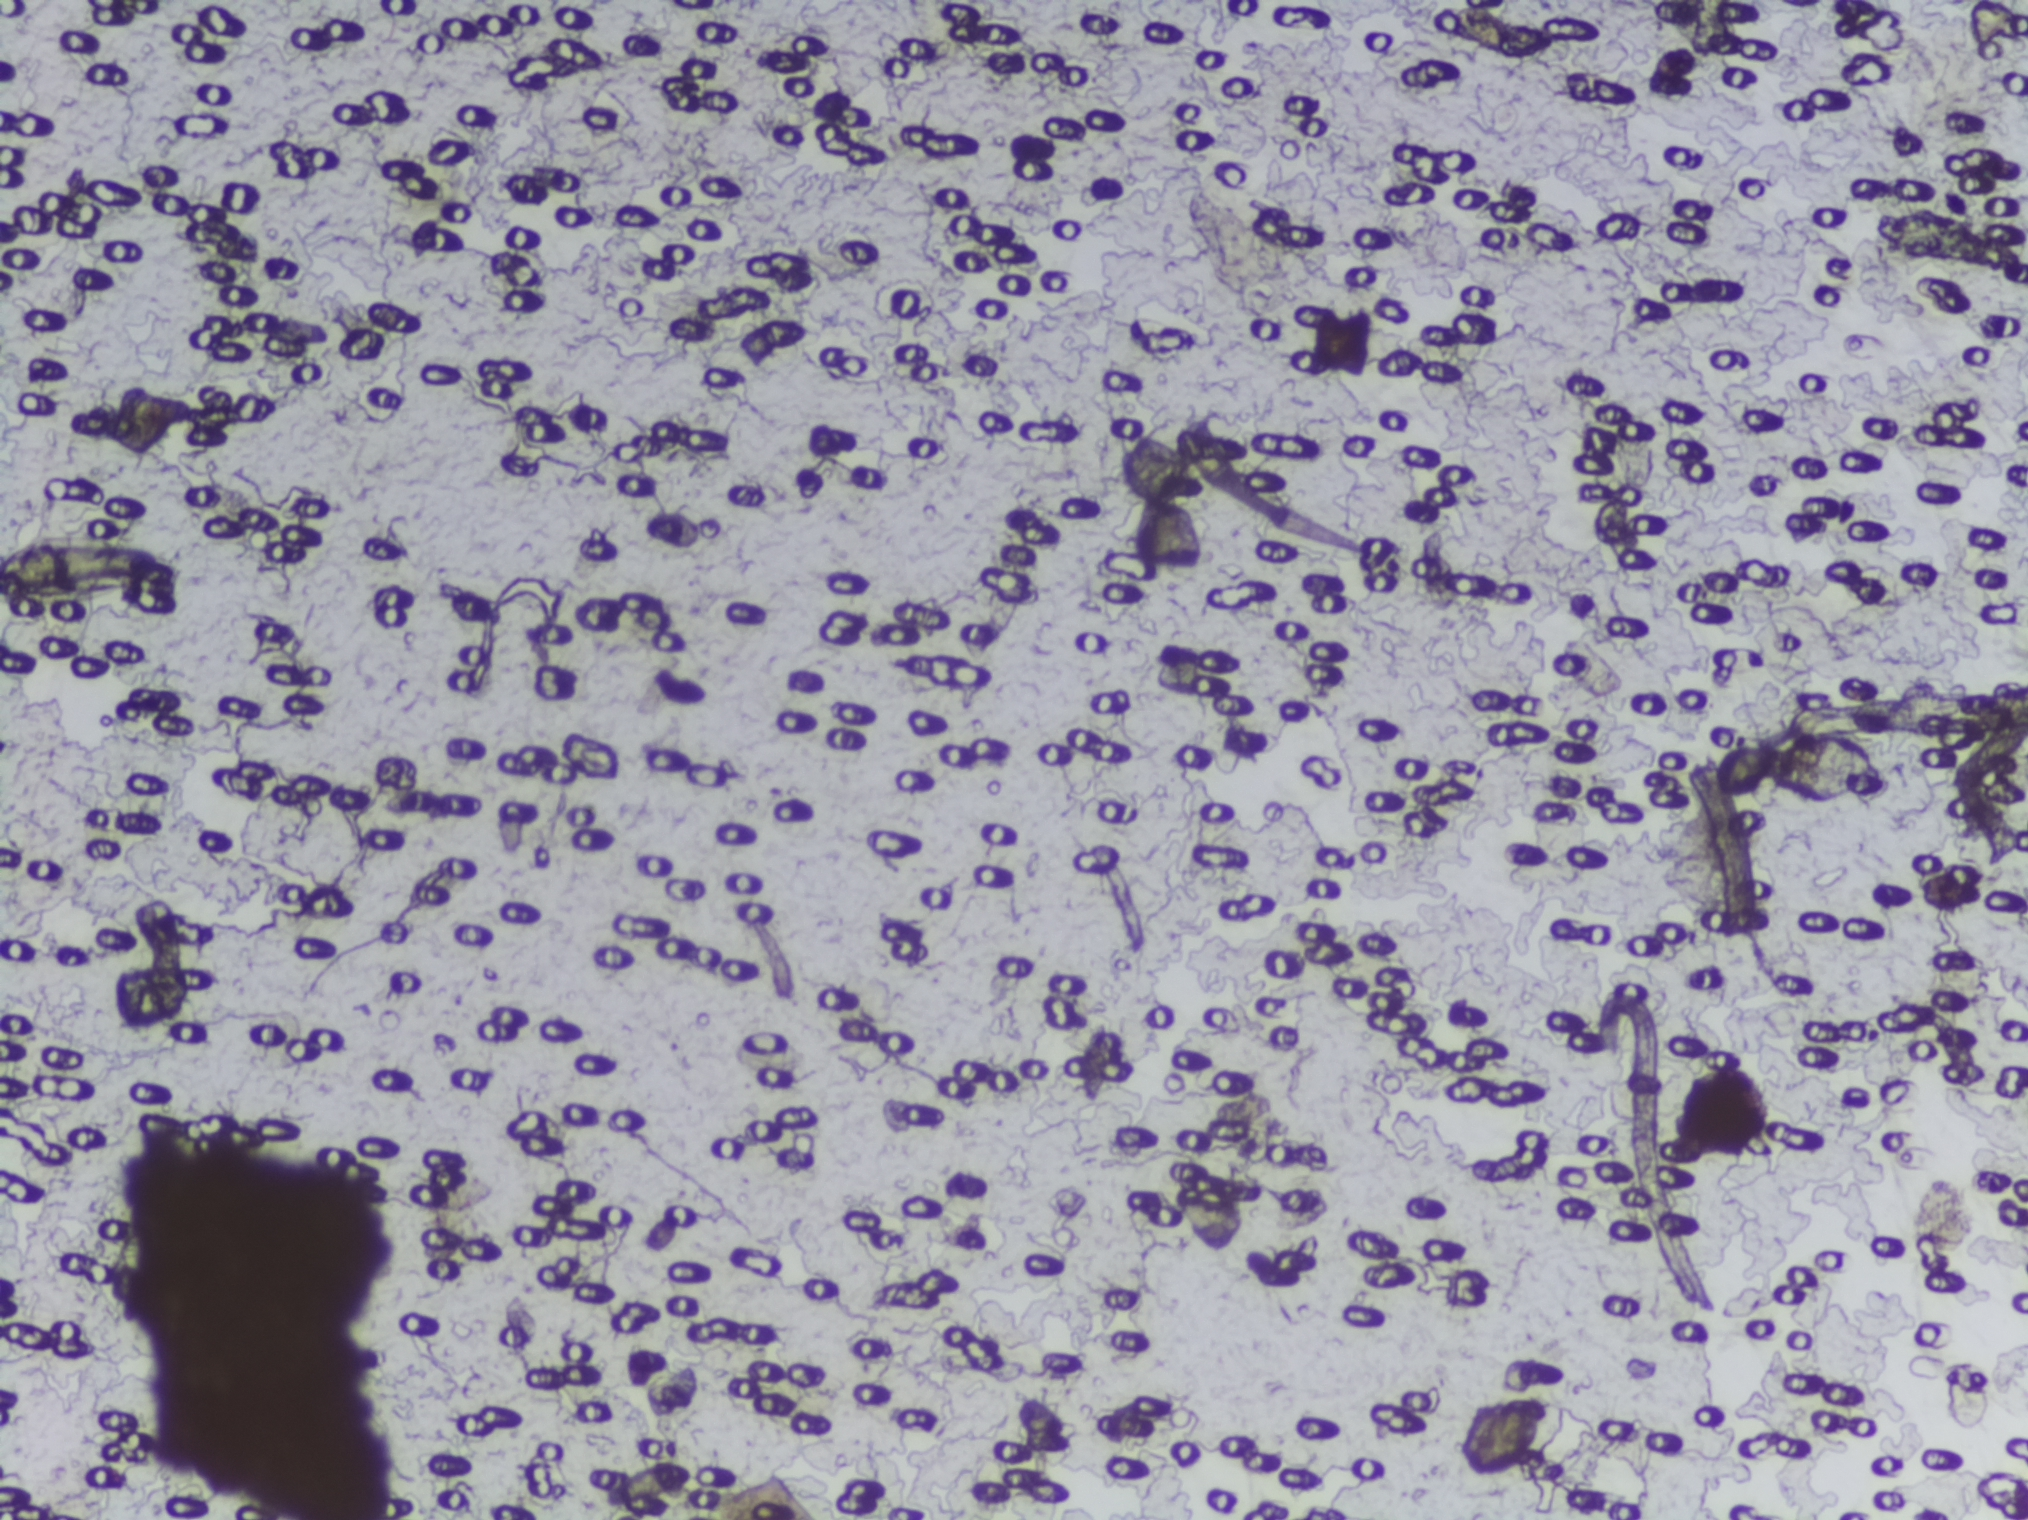
Urine filter membrane photographed through a 4× microscope objective.
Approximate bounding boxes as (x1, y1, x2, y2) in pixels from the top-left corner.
Areas outlined as Schistosoma eggs:
1. (1, 523, 209, 626)
Eggs that touch can end up inside the same outlined area.